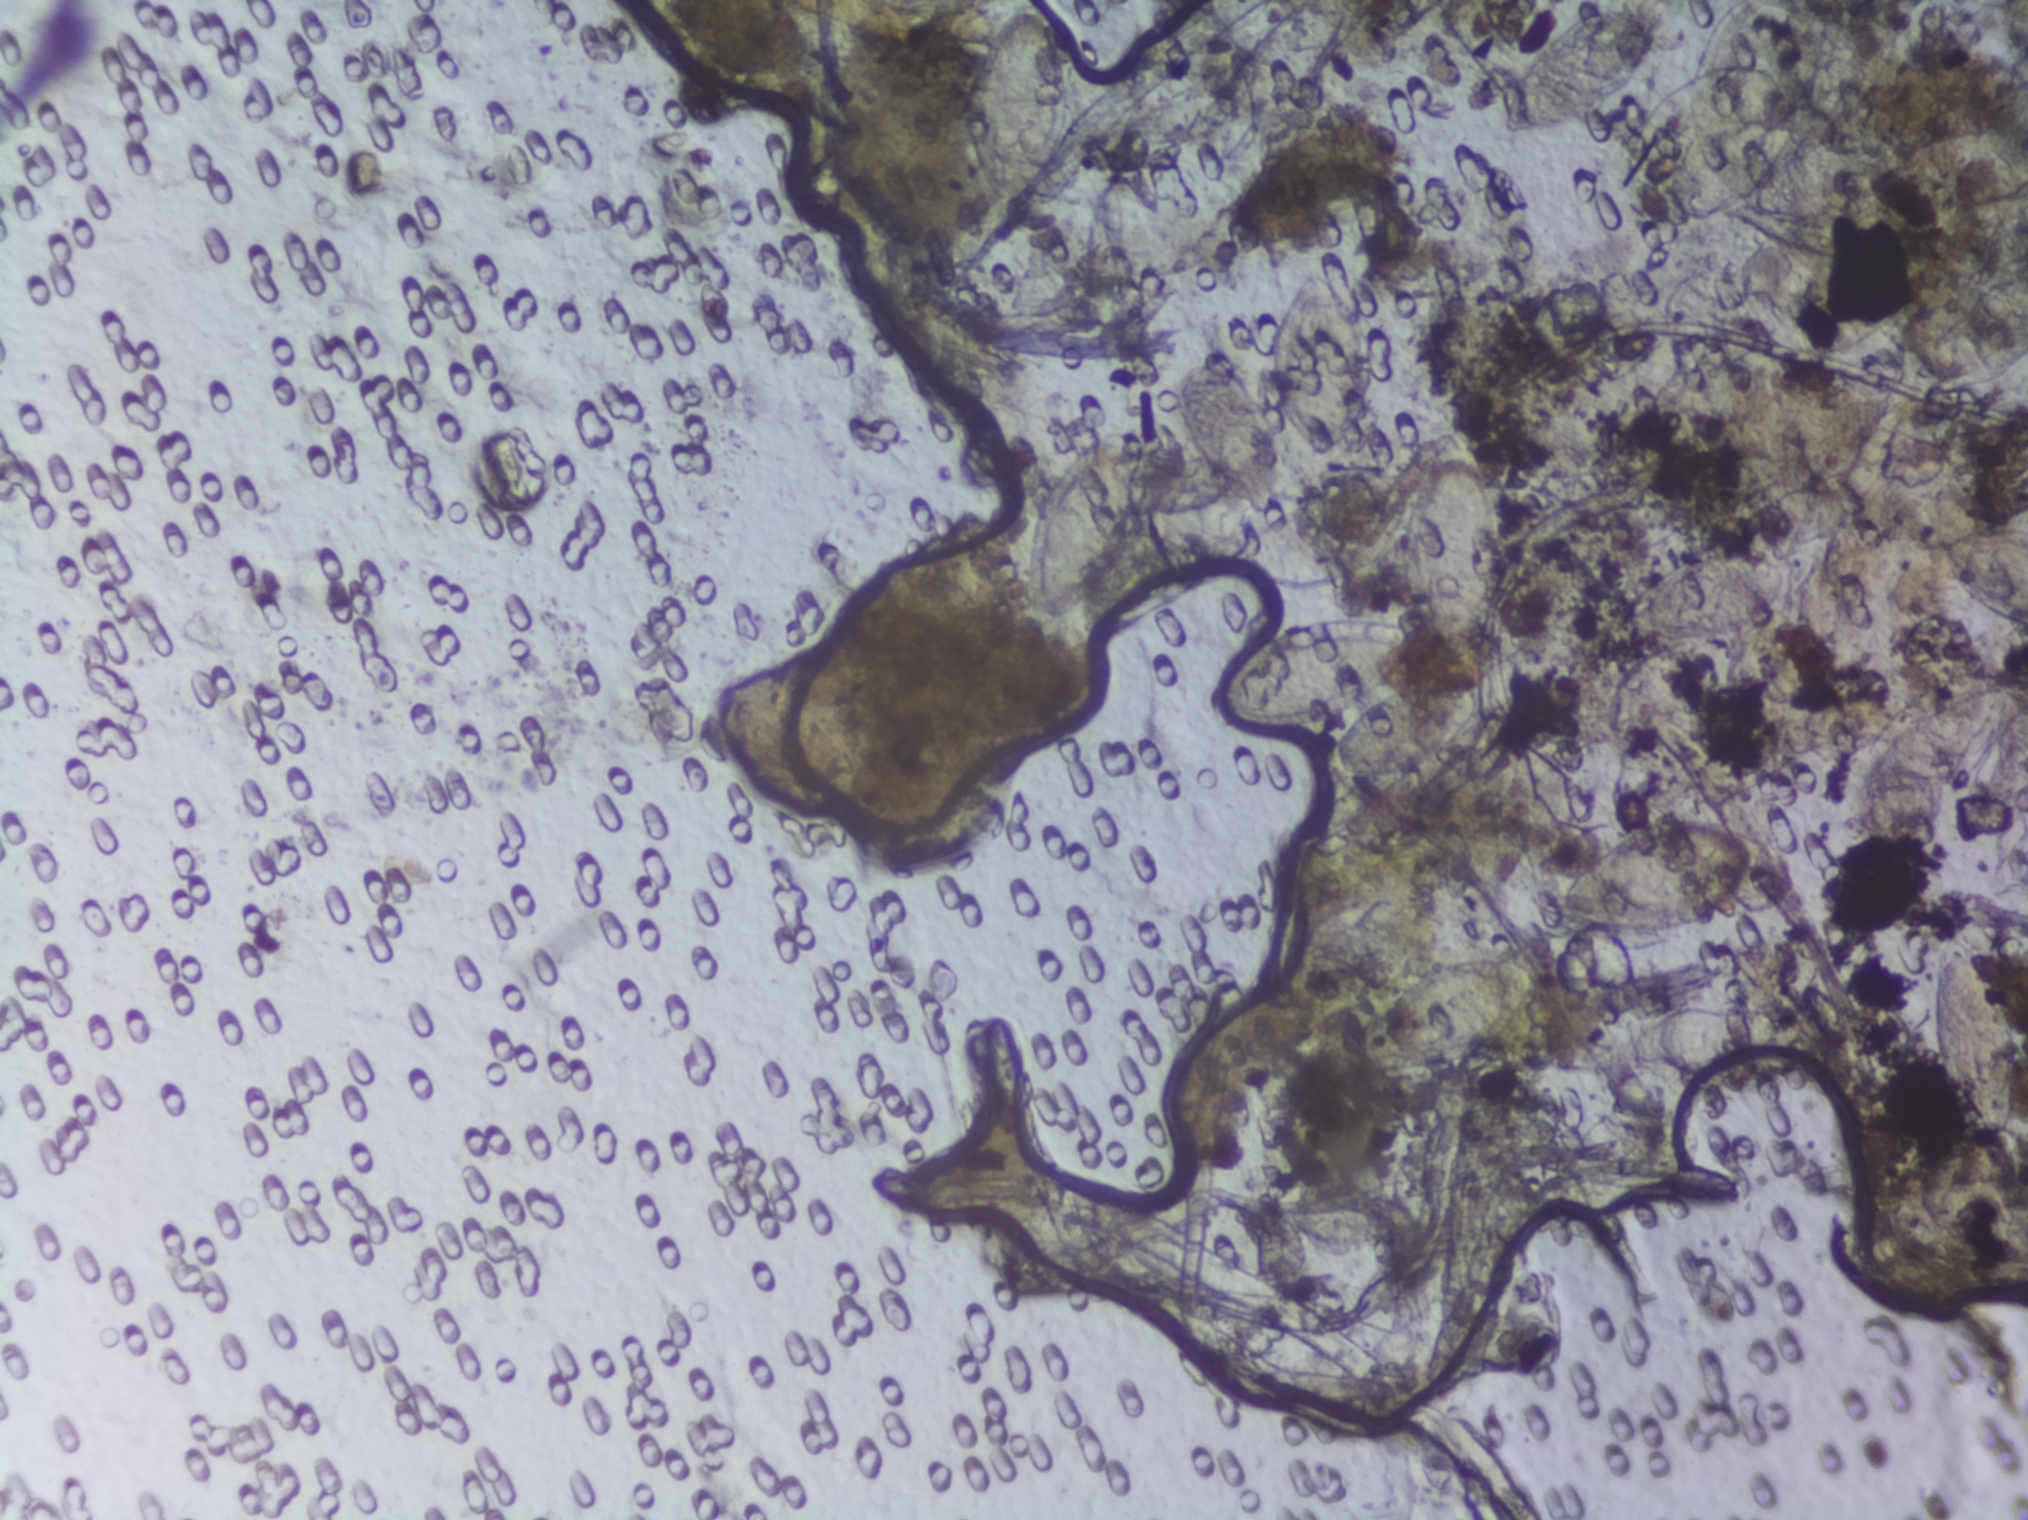
One field of view of a urine filter membrane, 4× objective, 2028 × 1520 pixels. Field of view: about 1.5 mm wide and 1.1 mm high.
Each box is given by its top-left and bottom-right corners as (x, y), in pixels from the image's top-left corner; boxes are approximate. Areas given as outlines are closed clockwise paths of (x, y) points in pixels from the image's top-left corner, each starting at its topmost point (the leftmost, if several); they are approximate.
Findings: 17 areas outlined as Schistosoma eggs. Locations, left to right: box top-left (650, 0), bottom-right (815, 81) (reaching the top edge of the frame); box top-left (846, 775), bottom-right (1013, 878); box top-left (959, 0), bottom-right (1078, 214) (reaching the top edge of the frame); box top-left (1011, 342), bottom-right (1283, 632); box top-left (1226, 115), bottom-right (1403, 234); box top-left (1266, 268), bottom-right (1386, 461); box top-left (1209, 618), bottom-right (1484, 785); outline (1448, 422), (1468, 423), (1474, 433), (1477, 455), (1507, 512), (1513, 551), (1511, 602), (1493, 646), (1481, 656), (1457, 661), (1427, 639), (1405, 562), (1403, 529), (1363, 565), (1316, 587), (1271, 588), (1232, 573), (1232, 552), (1244, 532), (1318, 479), (1390, 469), (1405, 481), (1409, 504), (1437, 433); box top-left (1347, 959), bottom-right (1538, 1073); box top-left (1497, 5), bottom-right (1655, 139); box top-left (1554, 817), bottom-right (1766, 934); box top-left (1601, 546), bottom-right (1796, 645); box top-left (1634, 999), bottom-right (1812, 1078); box top-left (1693, 0), bottom-right (1806, 190) (reaching the top edge of the frame); box top-left (1870, 667), bottom-right (2027, 851) (reaching the right edge of the frame); box top-left (1929, 922), bottom-right (2020, 1138); box top-left (1935, 527), bottom-right (2027, 631) (reaching the right edge of the frame). The marked pixels themselves, not the boxes and the outline around them, cover about 9.9% of the image. Eggs that touch can end up inside the same outlined area.